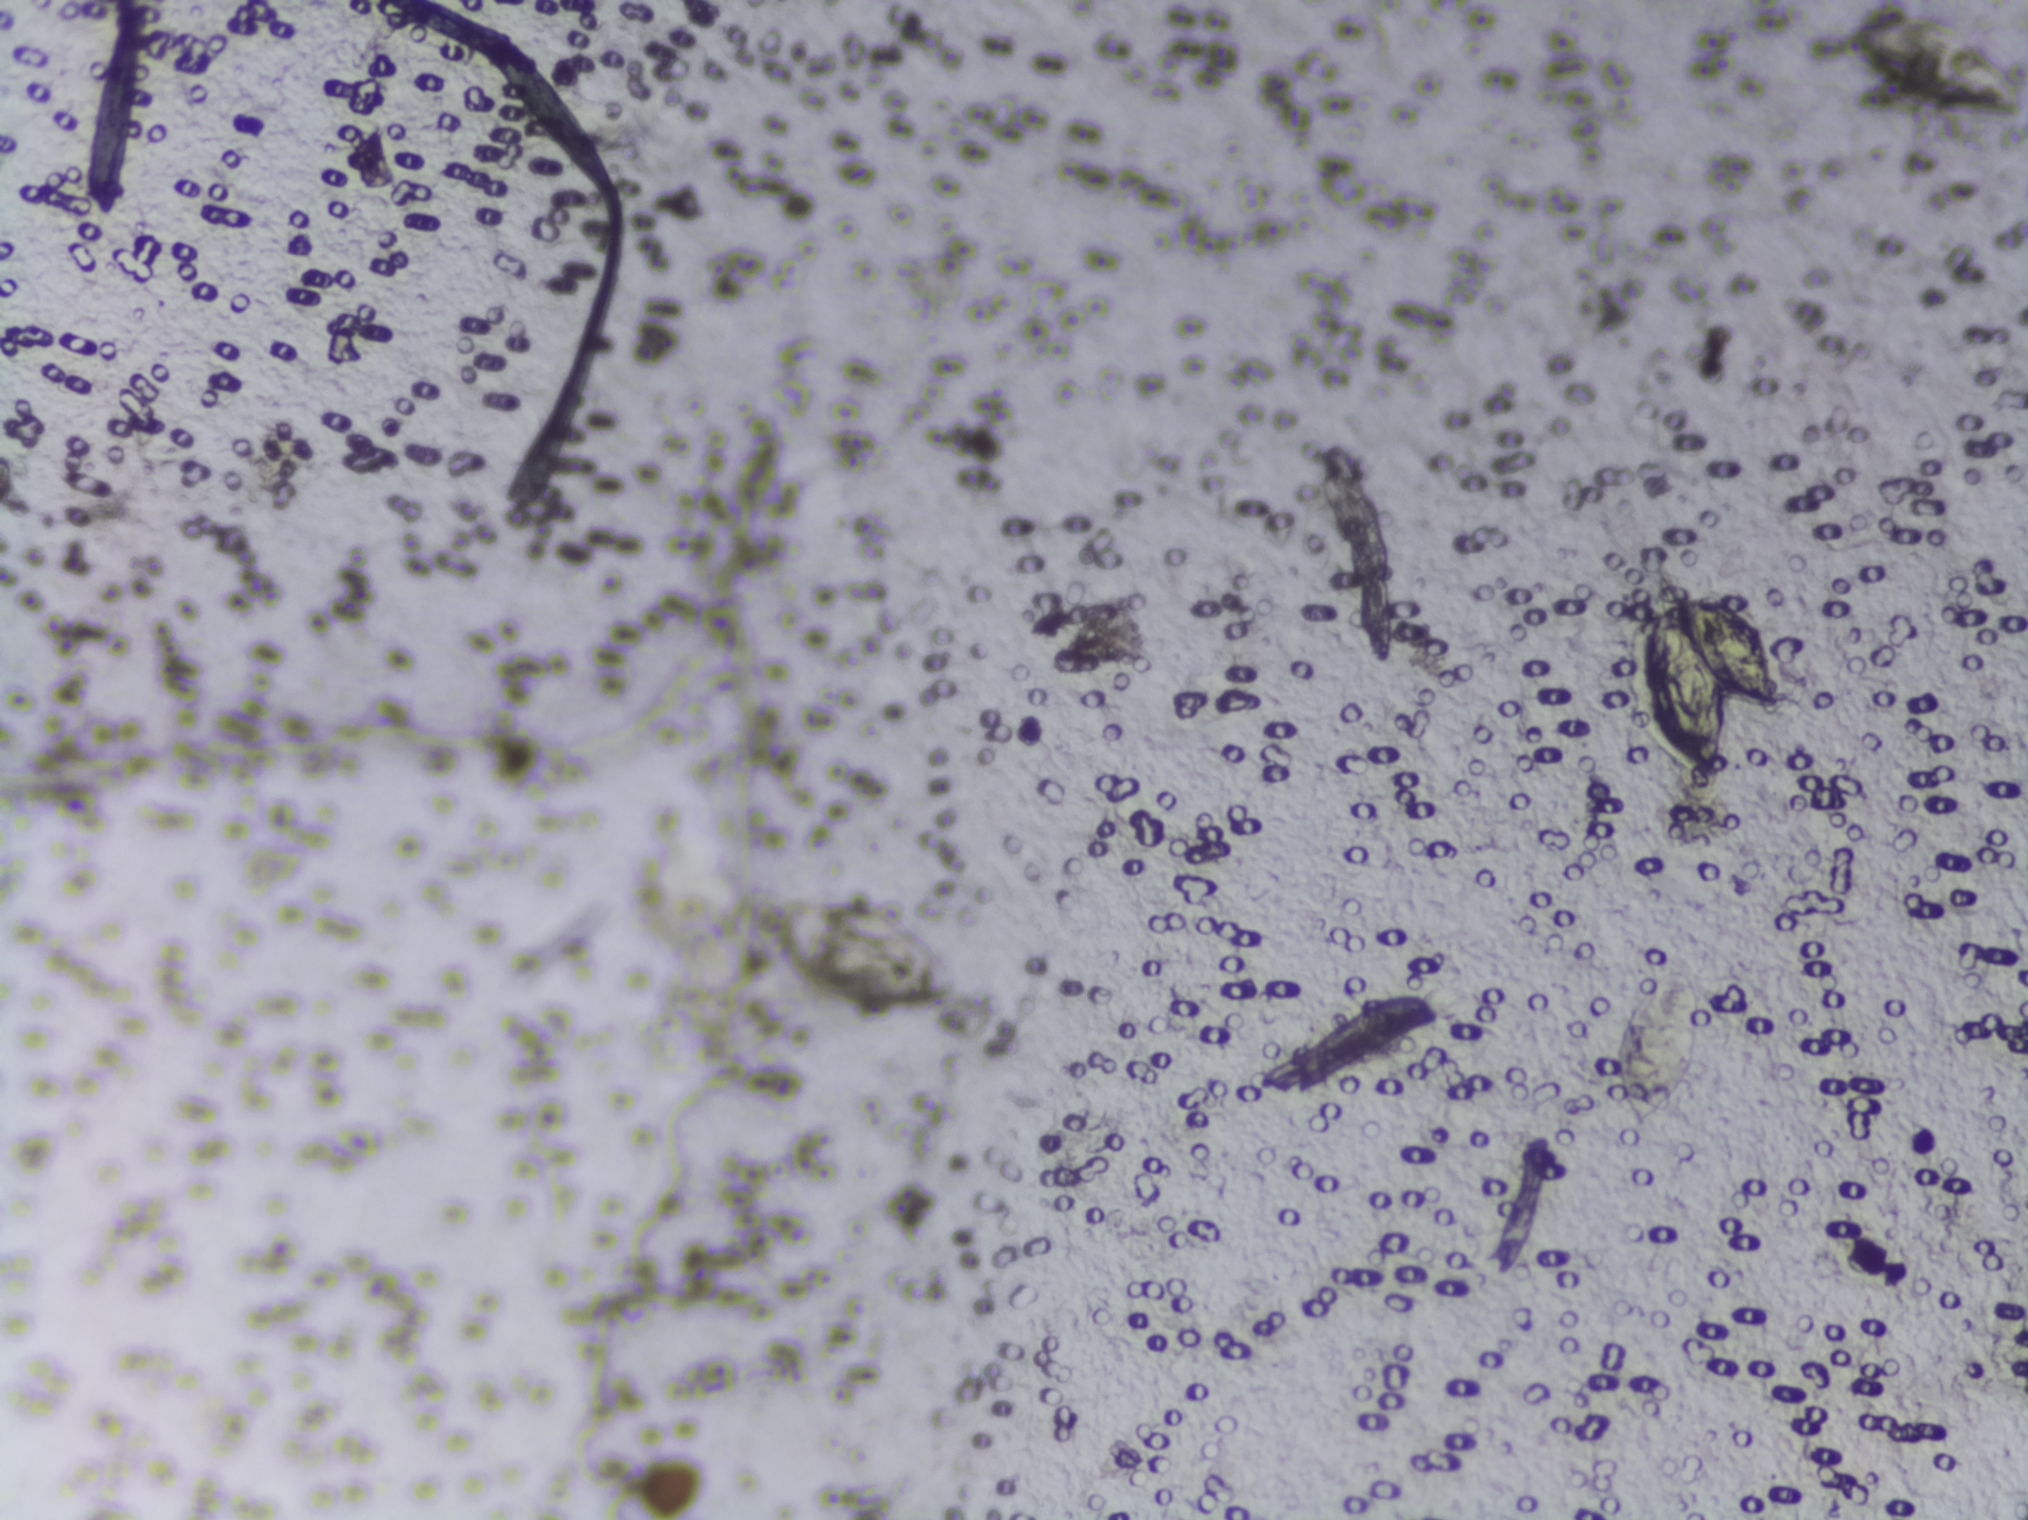
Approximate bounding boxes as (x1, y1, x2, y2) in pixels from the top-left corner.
Schistosoma egg areas, outlined: (746, 893, 962, 1013); (1616, 966, 1704, 1132); (1628, 592, 1779, 779); (1836, 8, 2023, 122). Eggs that touch can end up inside the same outlined area.
Microscope photograph (4× objective) of a membrane that a urine sample was filtered through.